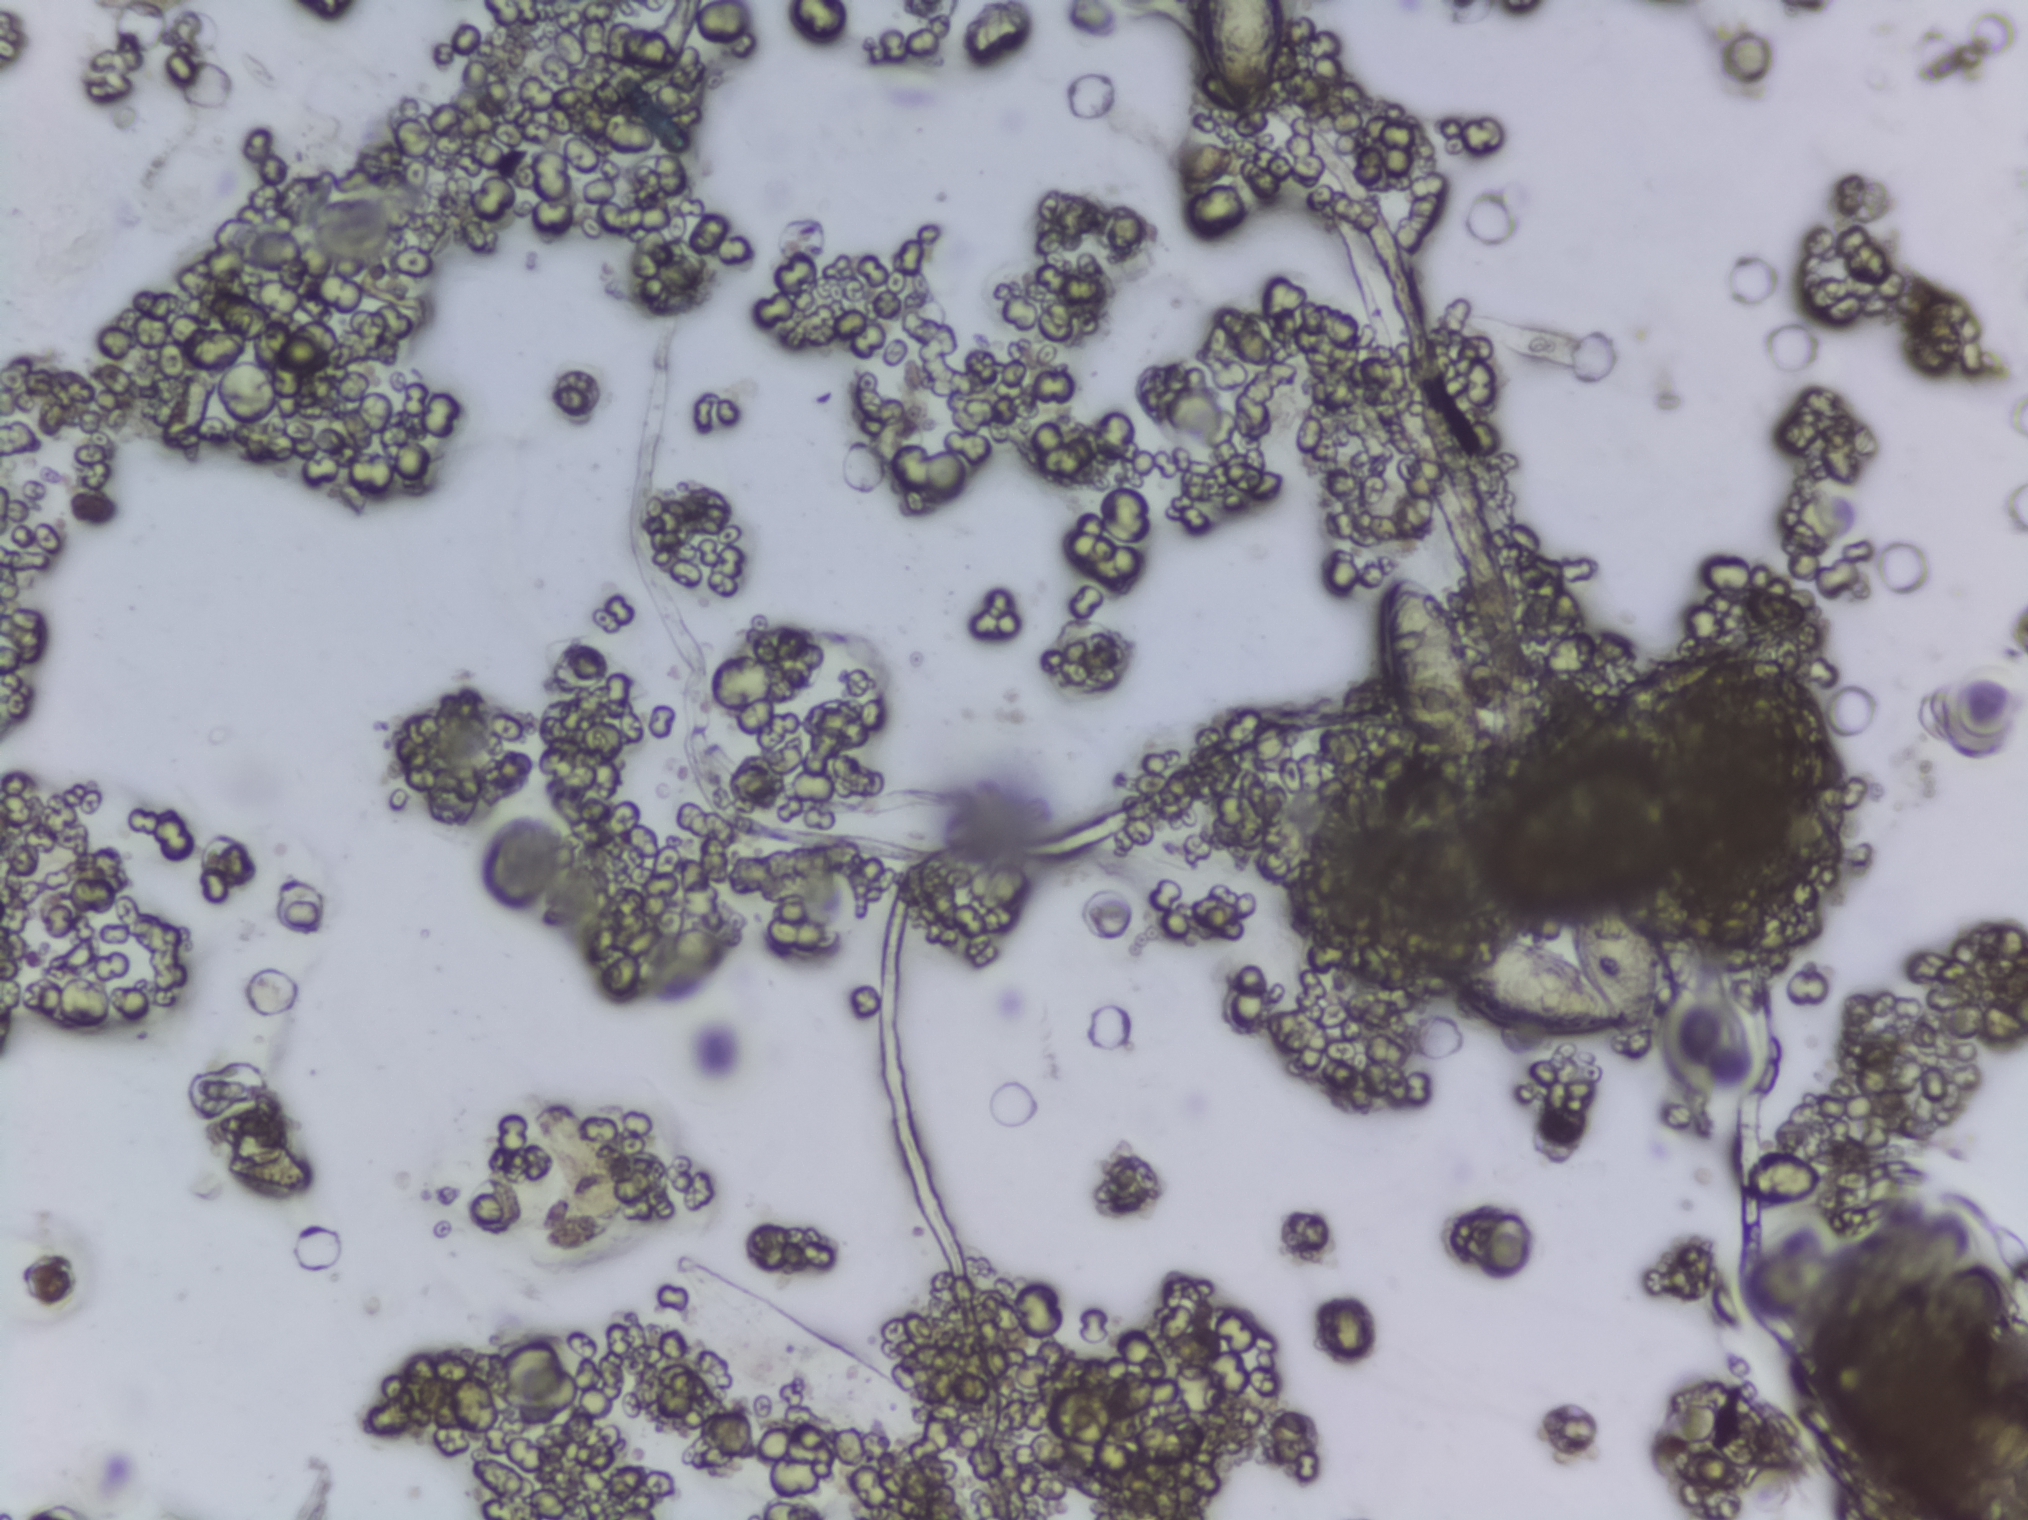
One field of view of a urine filter membrane, 4× objective, 2028 × 1520 pixels.
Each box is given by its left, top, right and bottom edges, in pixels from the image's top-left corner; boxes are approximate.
Findings: three areas outlined as Schistosoma eggs. Locations: (left=1191, top=0, right=1285, bottom=137) (reaching the top edge of the frame); (left=1372, top=573, right=1485, bottom=782); (left=1452, top=888, right=1659, bottom=1050). Eggs that touch can end up inside the same outlined area.